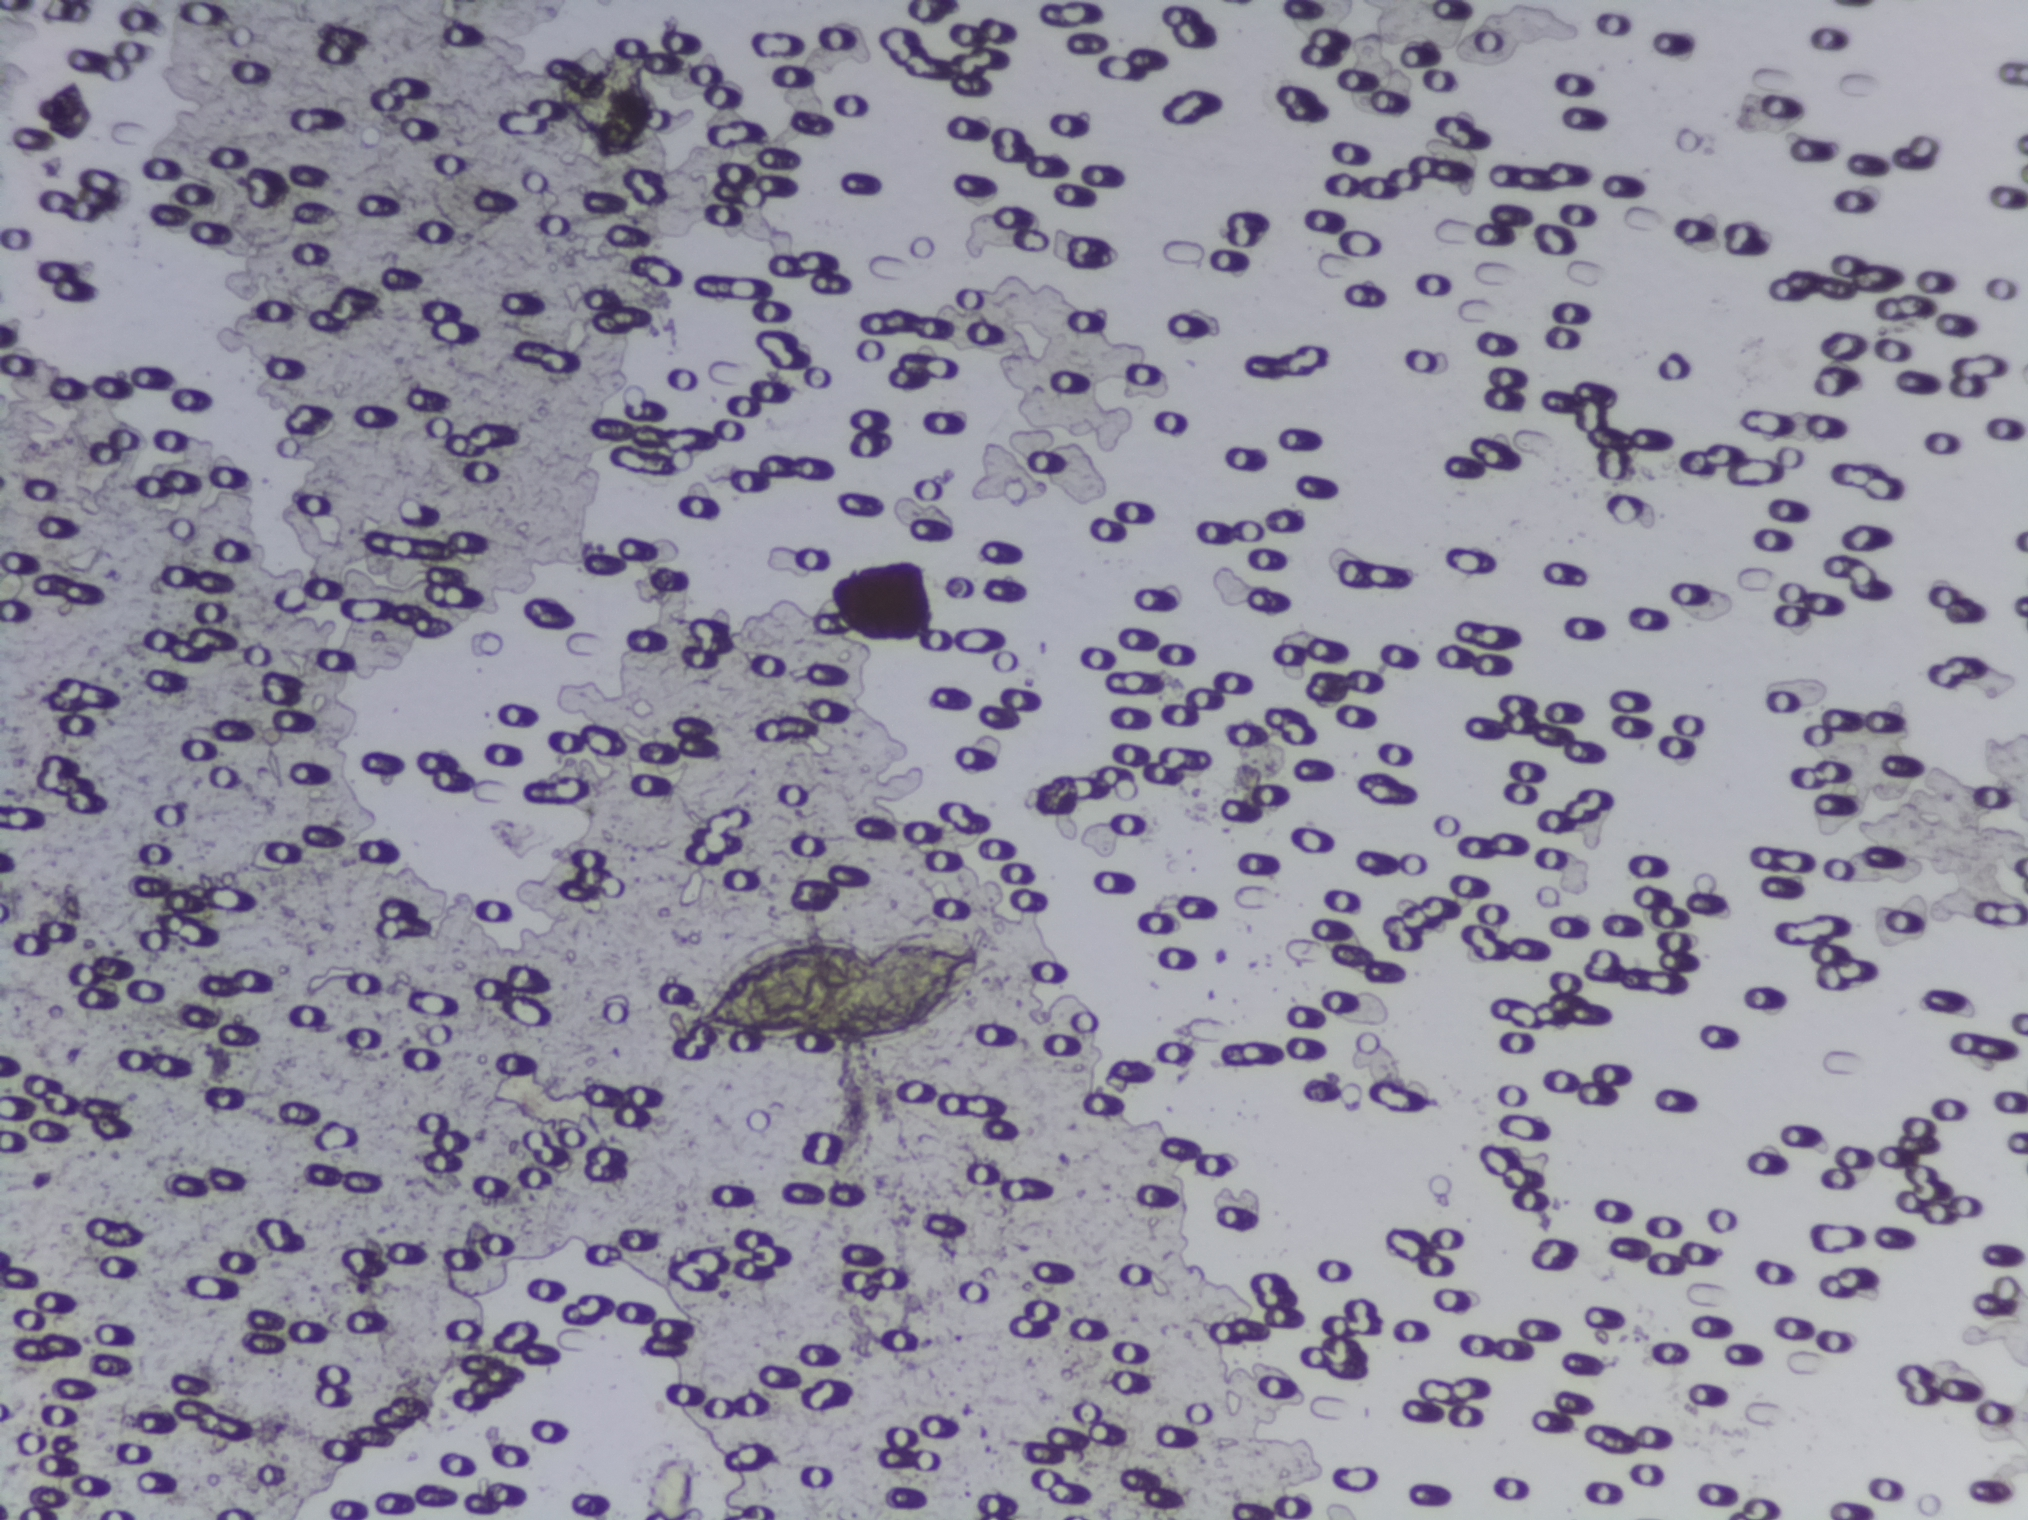
Urine filter membrane photographed through a 4× microscope objective.
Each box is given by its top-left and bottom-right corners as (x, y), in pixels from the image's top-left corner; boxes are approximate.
Outlined Schistosoma egg areas:
1. top-left (679, 914), bottom-right (1004, 1052)
The marked pixels themselves, not the box around them, cover about 1.1% of the image. An outlined area can hold more than one egg.